Microscope photograph (4× objective) of a membrane that a urine sample was filtered through.
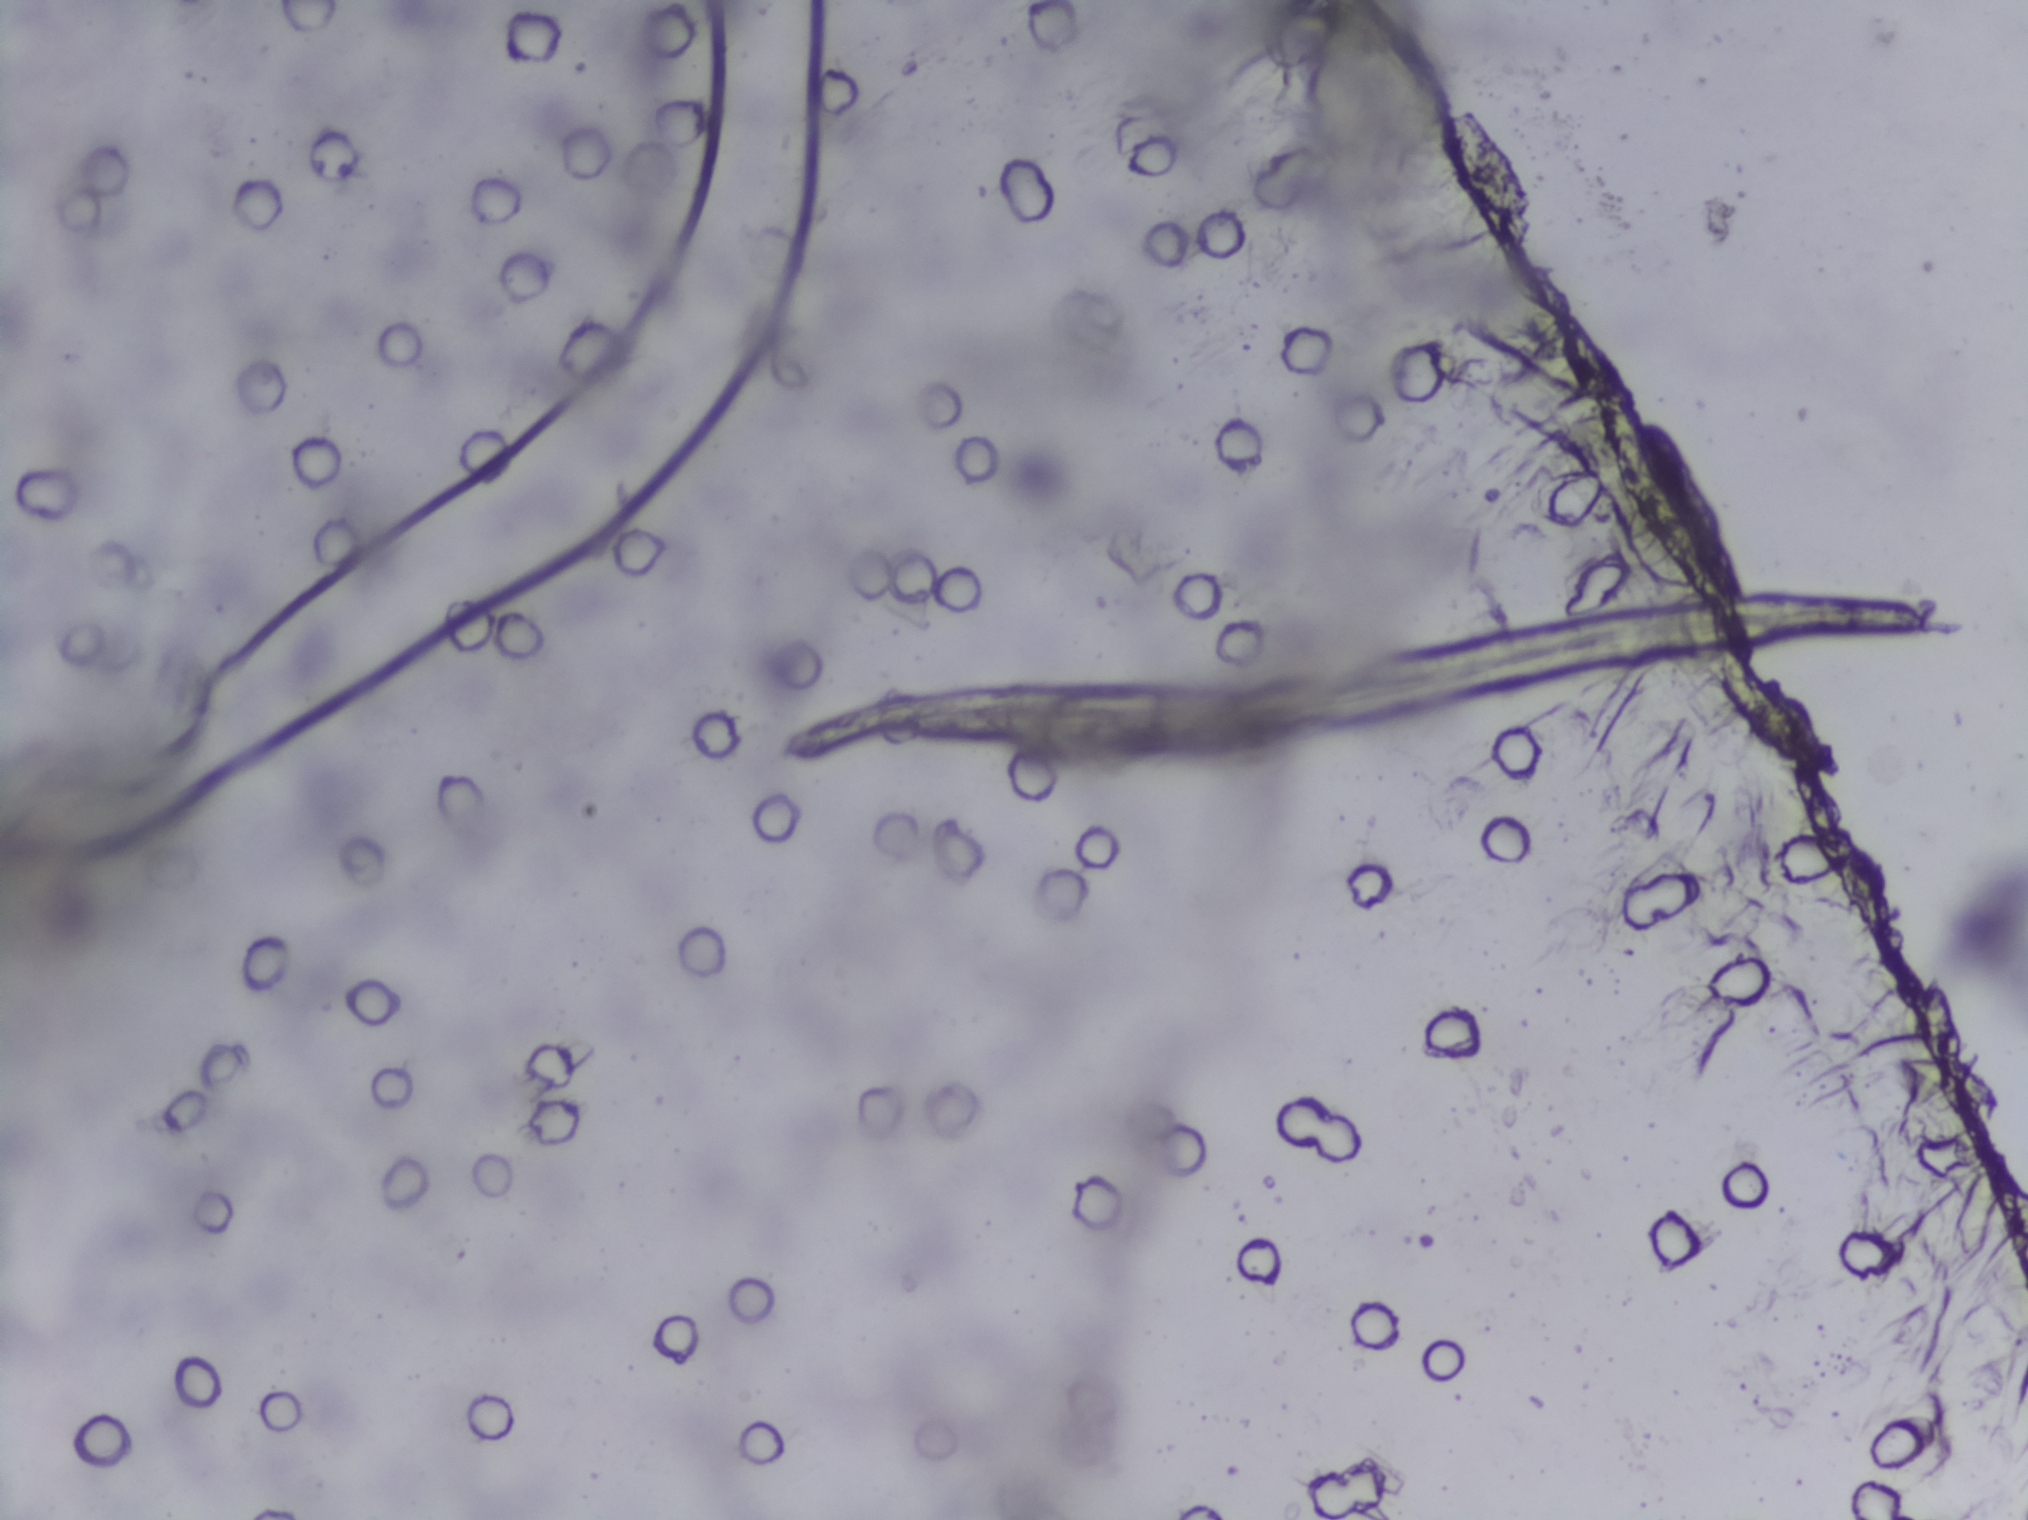
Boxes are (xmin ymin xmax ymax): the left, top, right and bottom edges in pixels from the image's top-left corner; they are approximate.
Schistosoma eggs: none outlined.